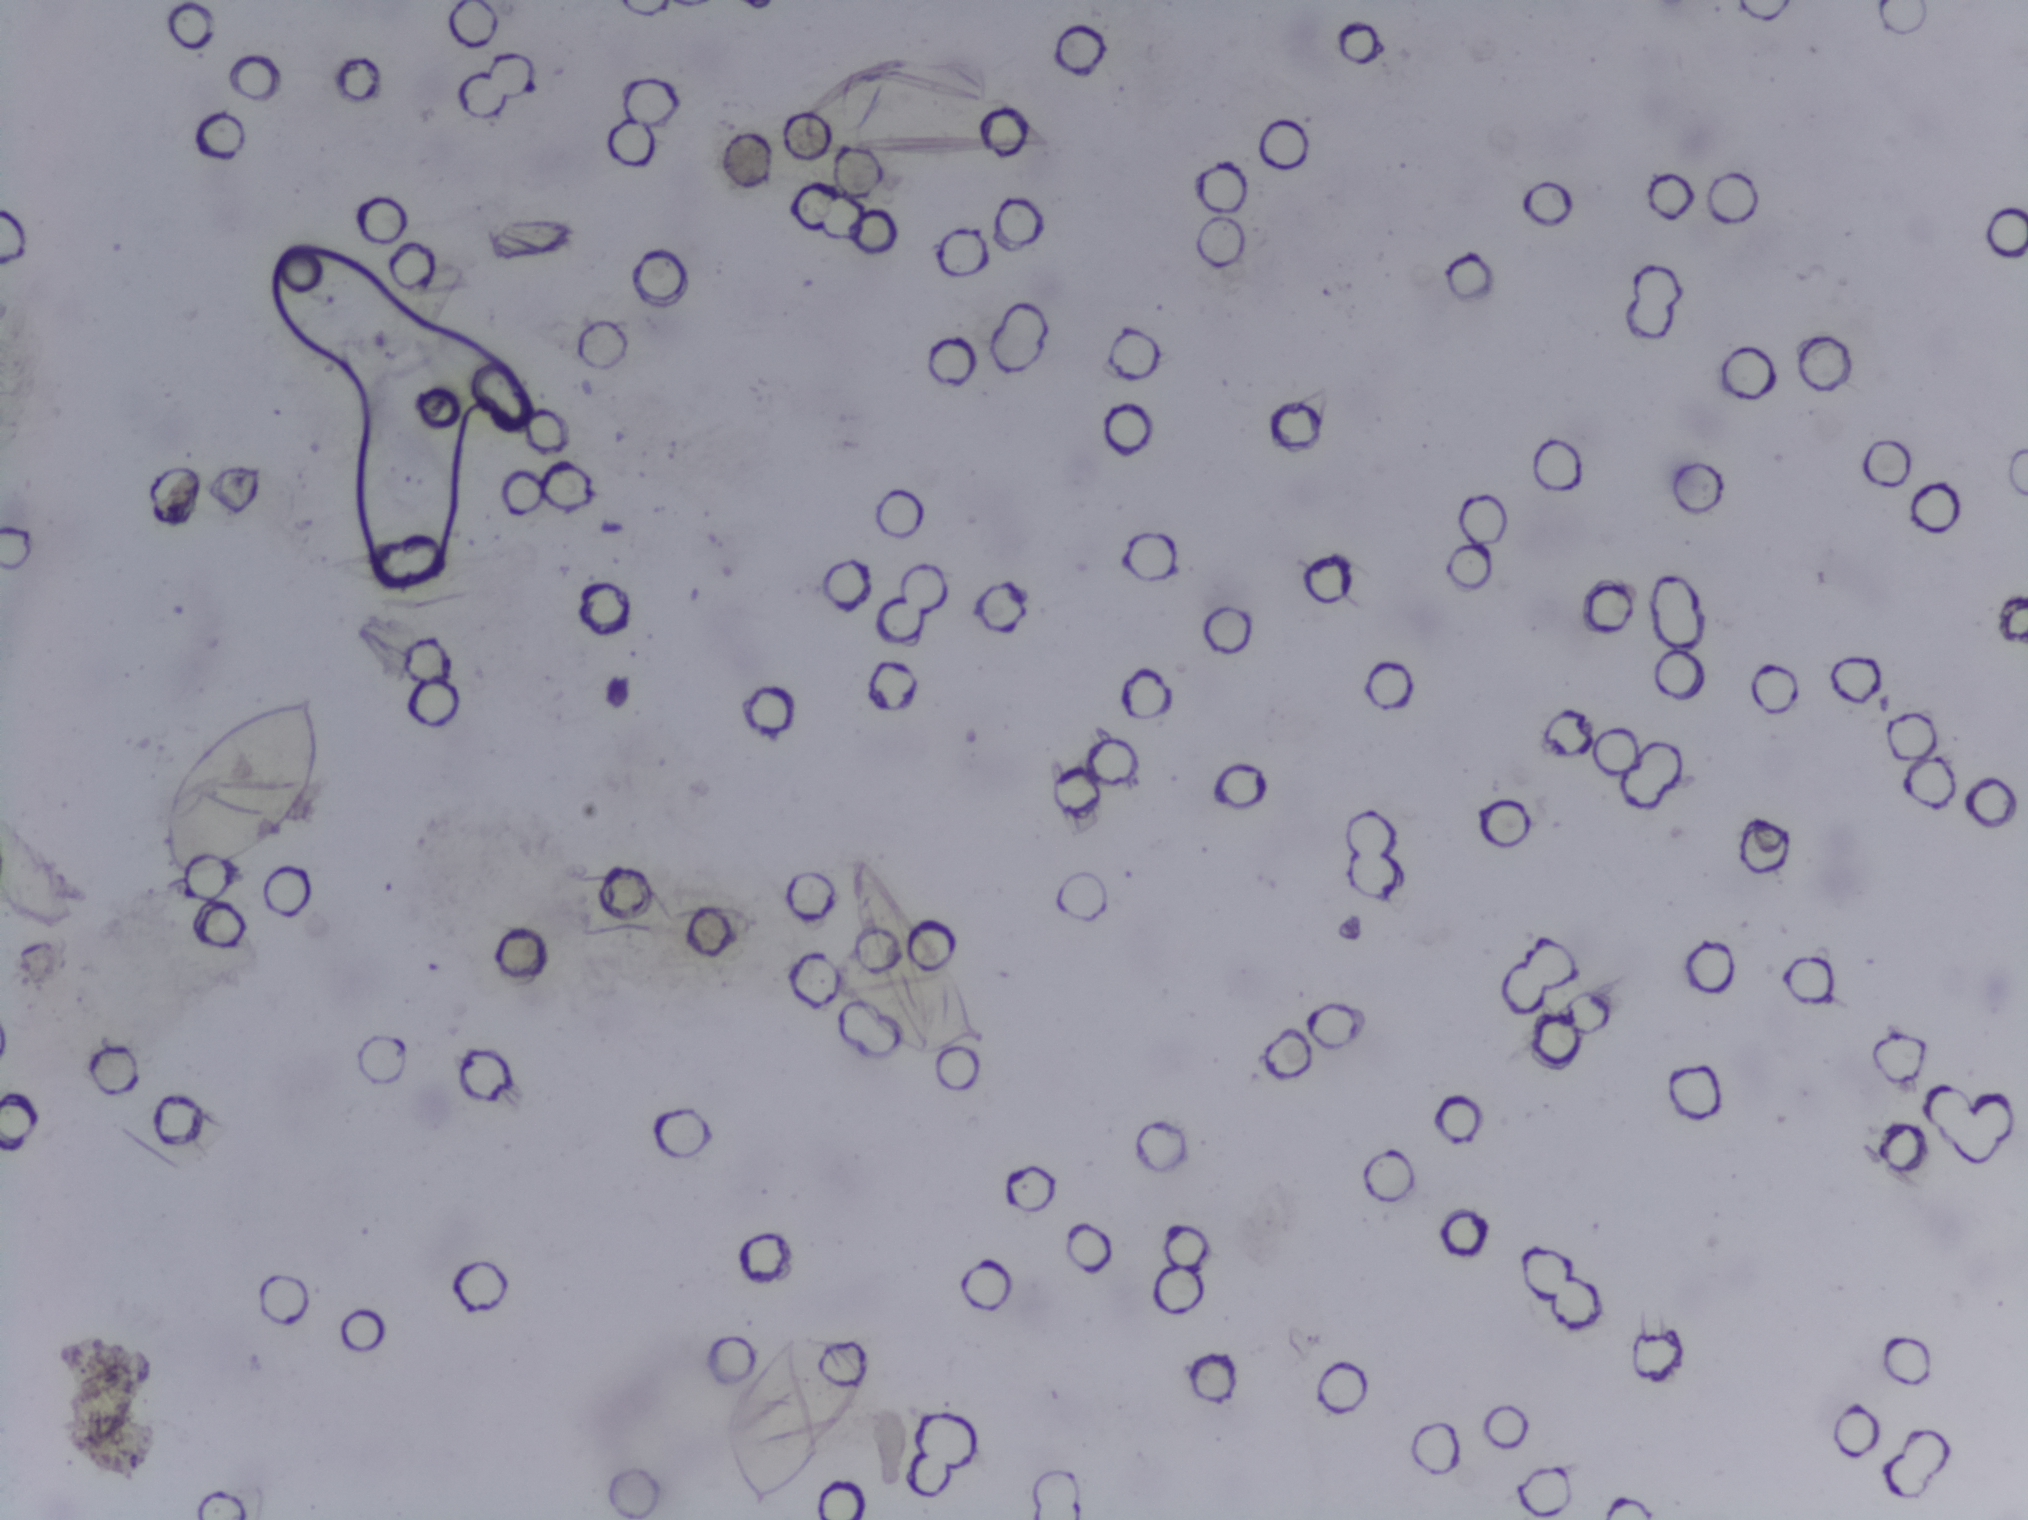
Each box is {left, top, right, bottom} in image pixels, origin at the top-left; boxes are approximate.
Areas outlined as Schistosoma eggs: {155, 693, 330, 885}; {719, 1320, 889, 1516}; {817, 888, 991, 1067}. Eggs that touch can end up inside the same outlined area.
Urine filtration membrane under a 4× objective, photographed by an automated digital microscope. The image covers about 1.5 × 1.1 mm of the membrane.